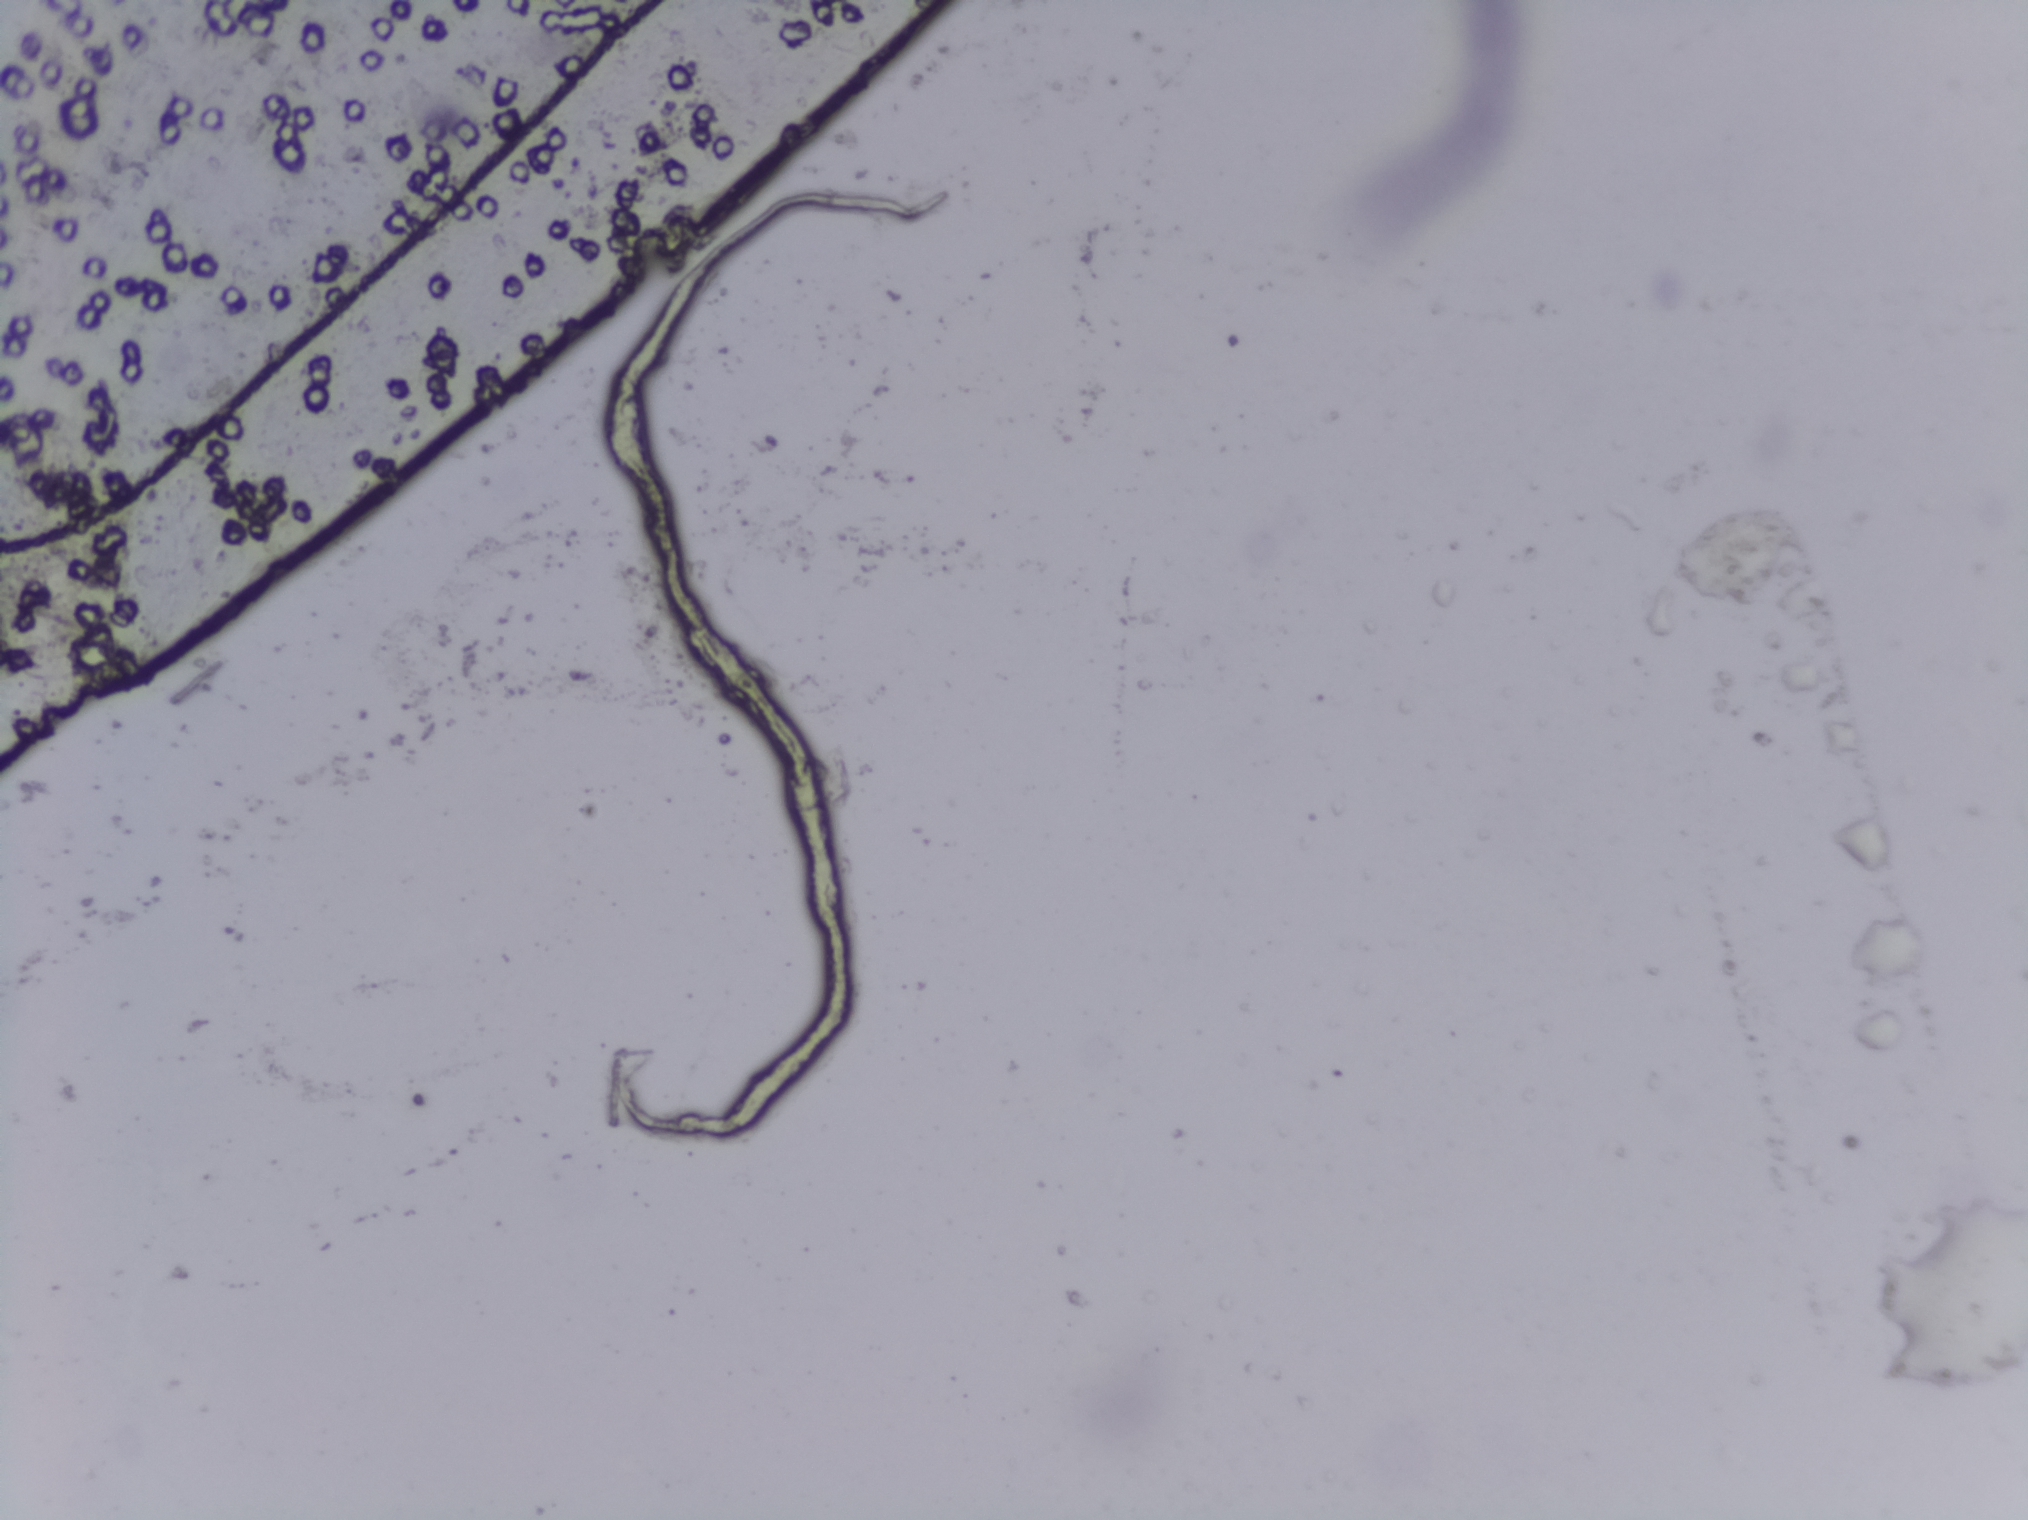
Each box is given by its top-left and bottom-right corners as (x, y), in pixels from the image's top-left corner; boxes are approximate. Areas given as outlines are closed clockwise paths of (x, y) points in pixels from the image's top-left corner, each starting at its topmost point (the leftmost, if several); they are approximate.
The expert annotation outlines no Schistosoma egg in this image.
Urine filter membrane photographed through a 4× microscope objective. The field of view is about 1.5 mm × 1.1 mm.